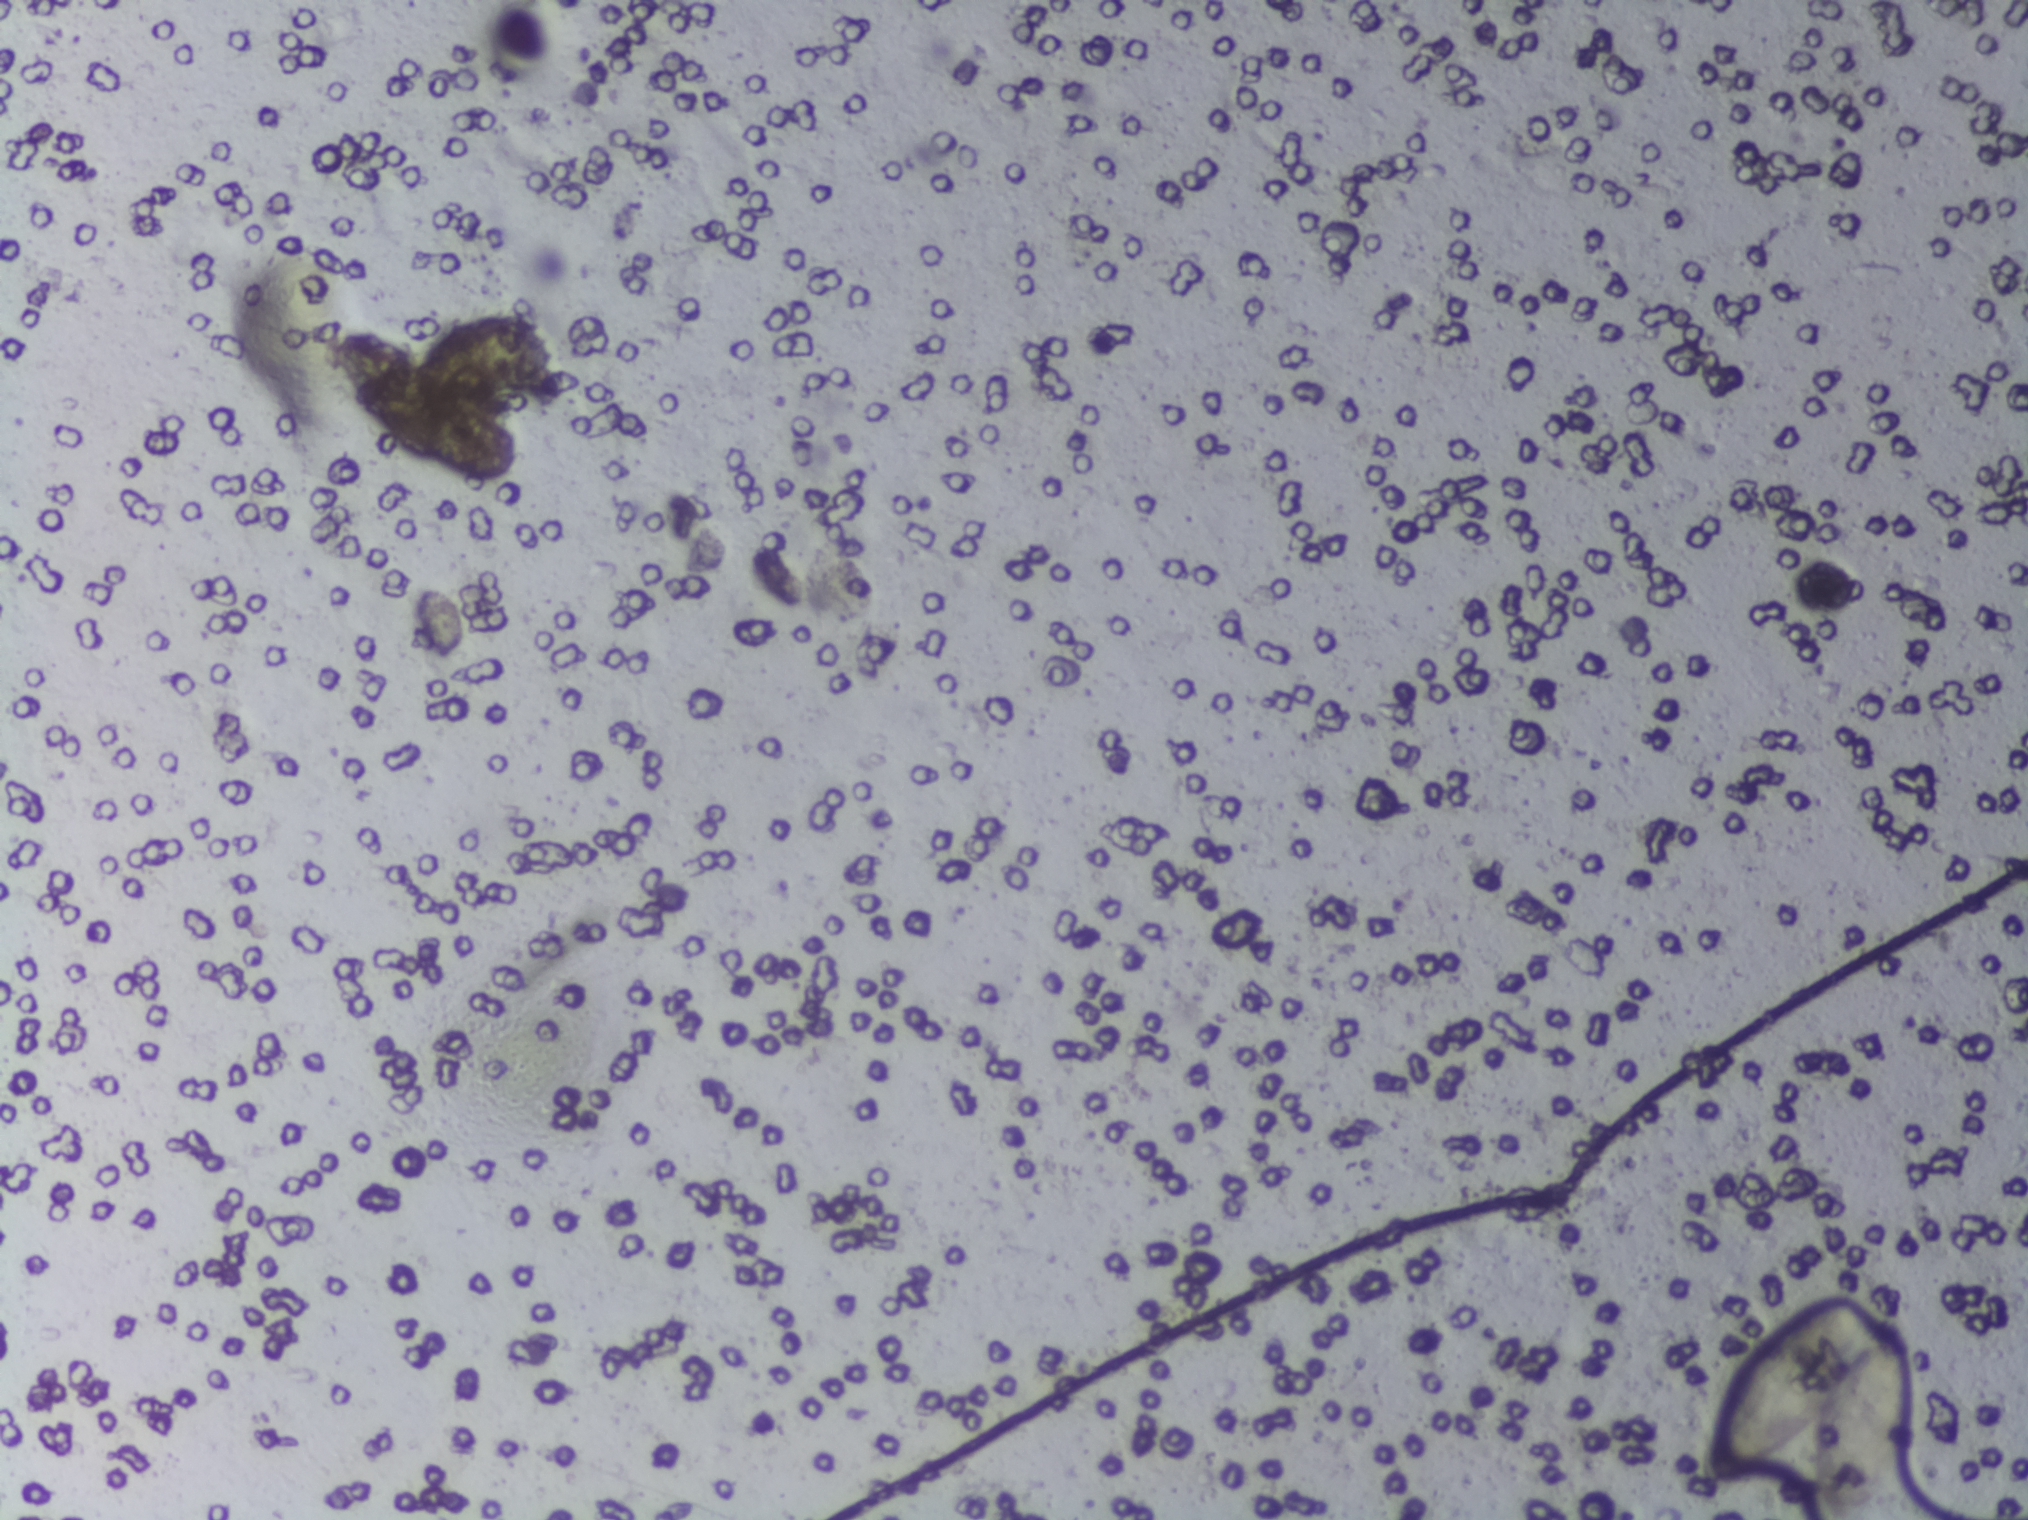
Urine filter membrane photographed through a 4× microscope objective. Field of view: about 1.5 mm wide and 1.1 mm high.
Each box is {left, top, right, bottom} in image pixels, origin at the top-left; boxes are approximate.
Schistosoma eggs, outlined areas: {1700, 1300, 1914, 1519} (reaching the bottom edge of the frame). A single outlined area may contain several eggs.